Urine filtration membrane under a 4× objective, photographed by an automated digital microscope. Field of view: about 1.5 mm wide and 1.1 mm high.
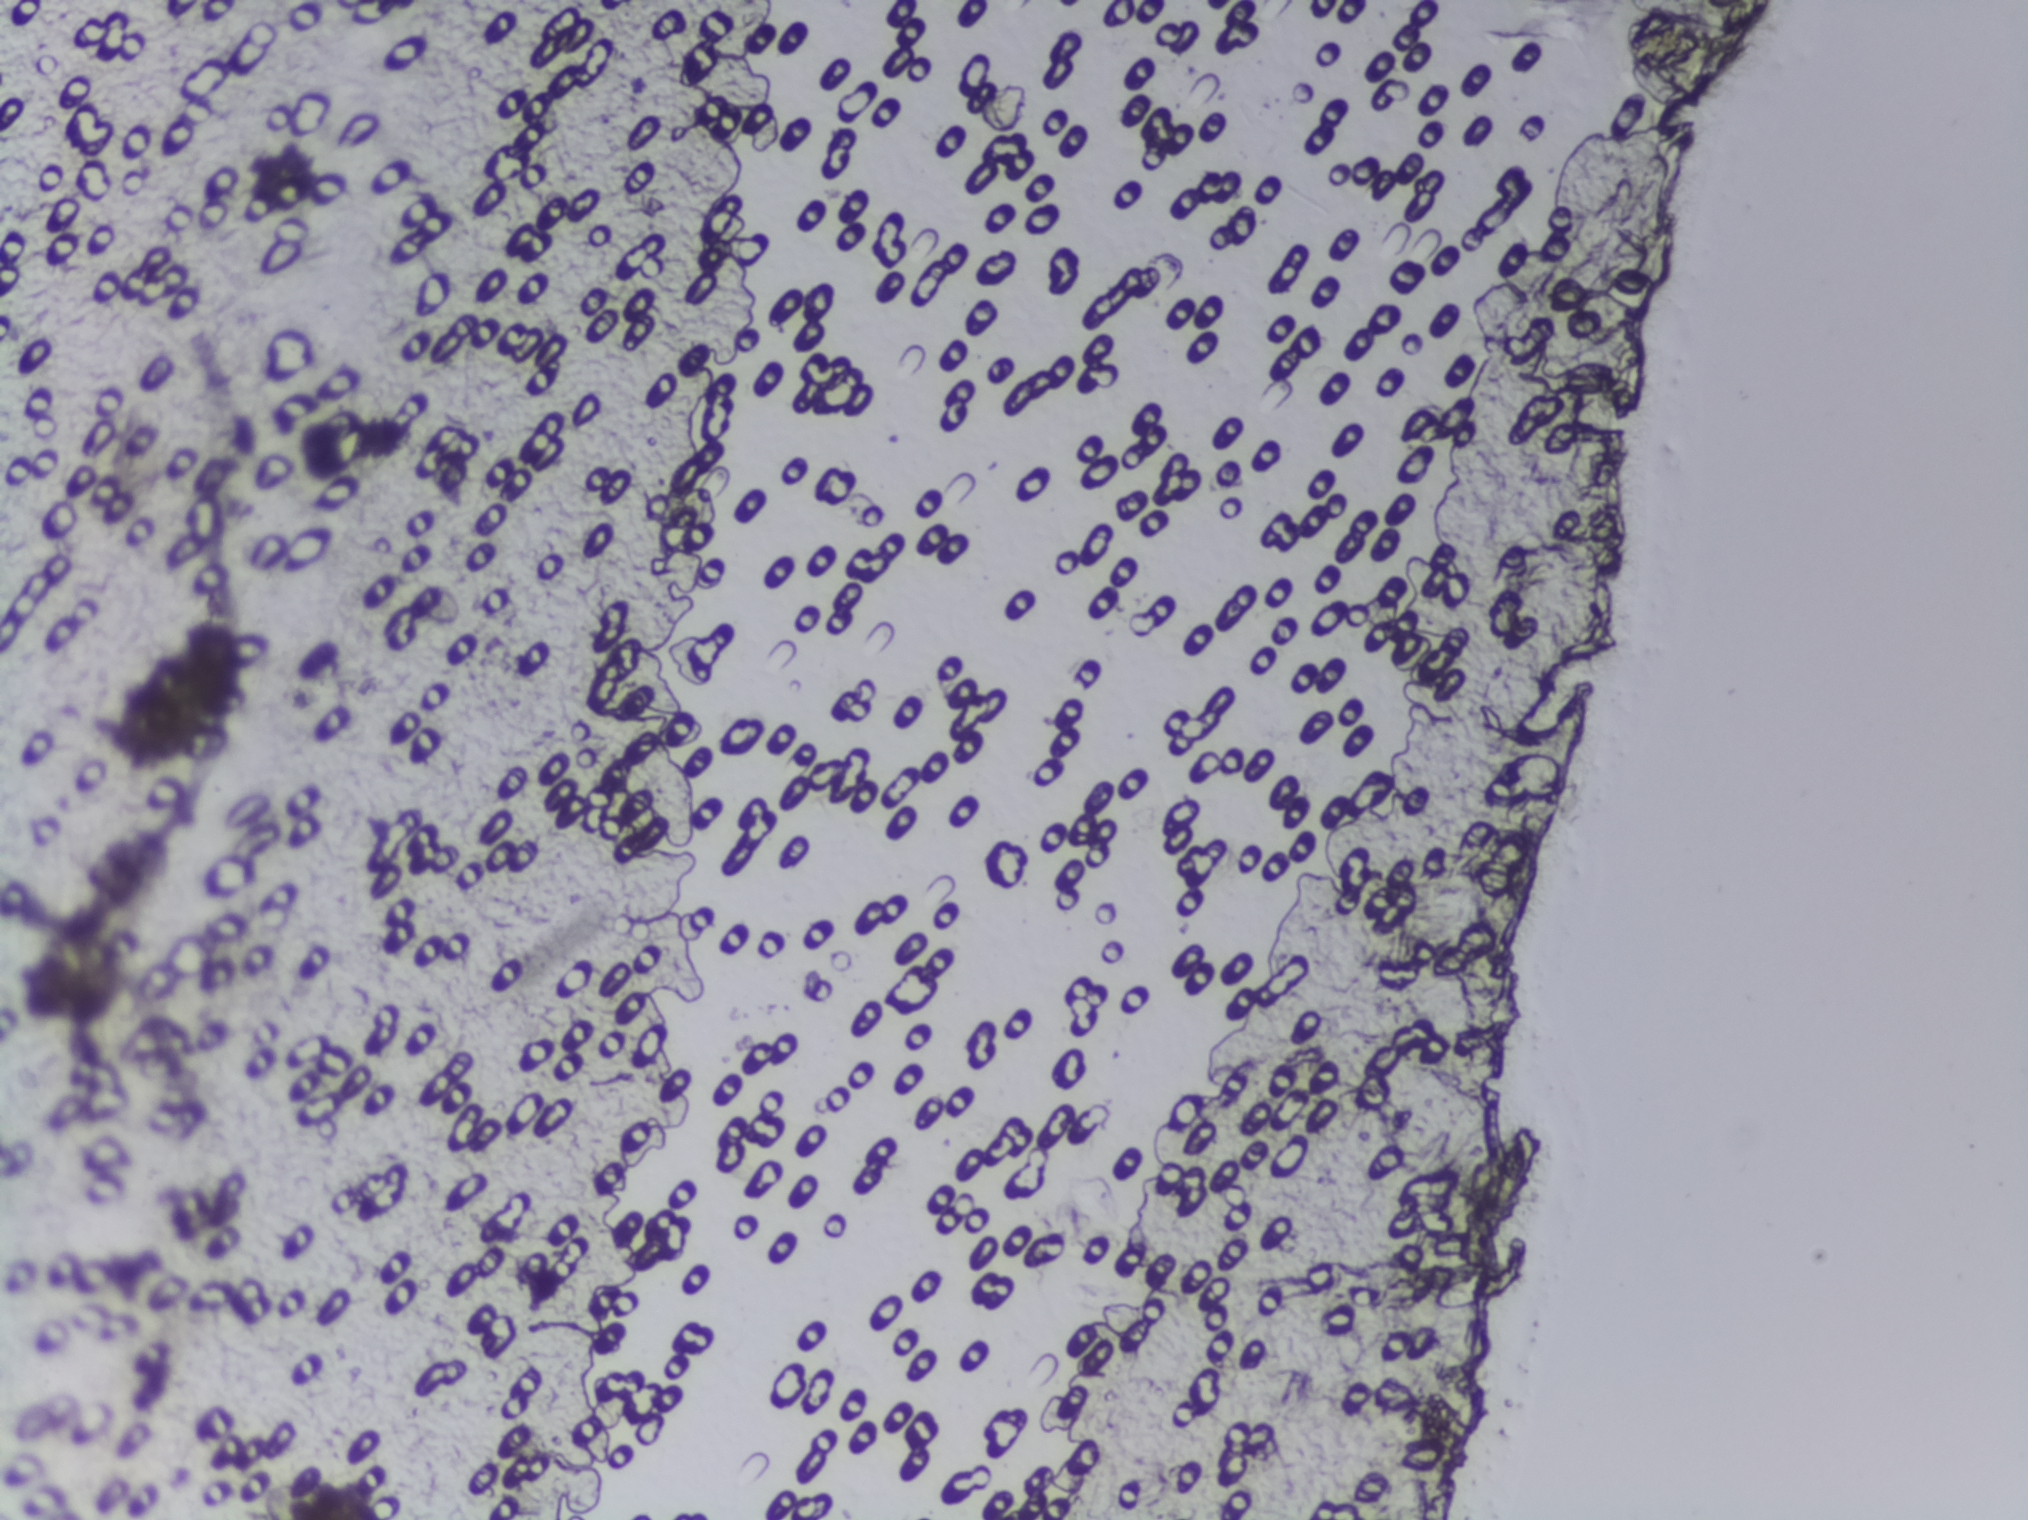
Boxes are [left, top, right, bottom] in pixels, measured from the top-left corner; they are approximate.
No area of this image was outlined as a Schistosoma egg.